Urine filter membrane photographed through a 4× microscope objective.
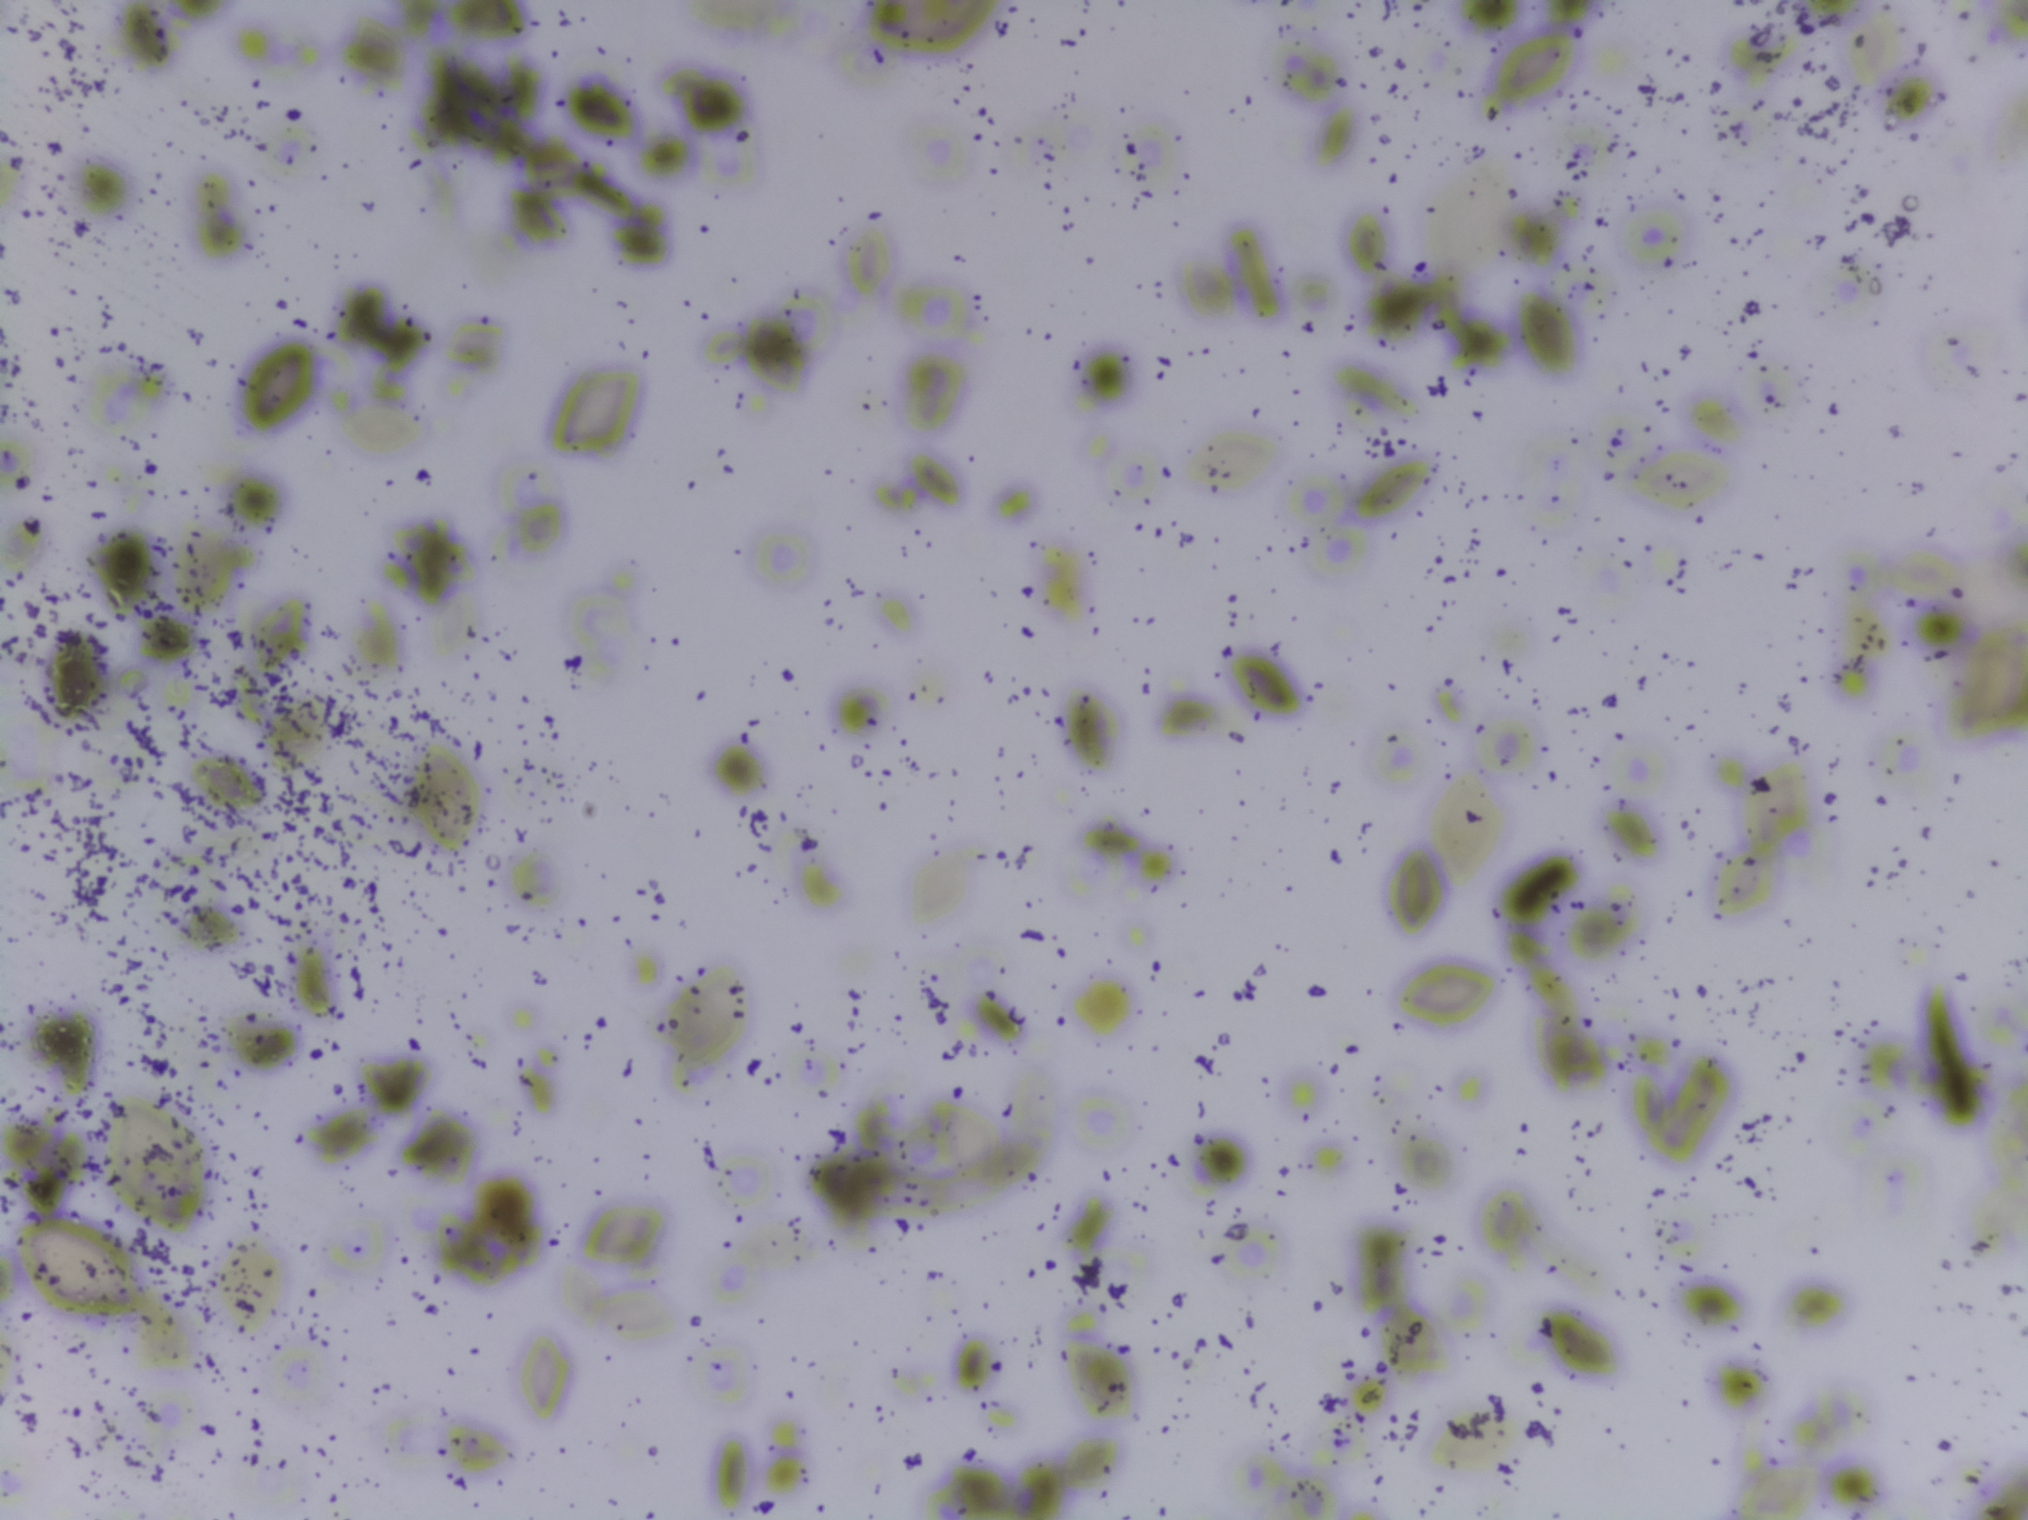
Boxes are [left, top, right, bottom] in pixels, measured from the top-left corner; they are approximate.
The expert annotation outlines no Schistosoma egg in this image.